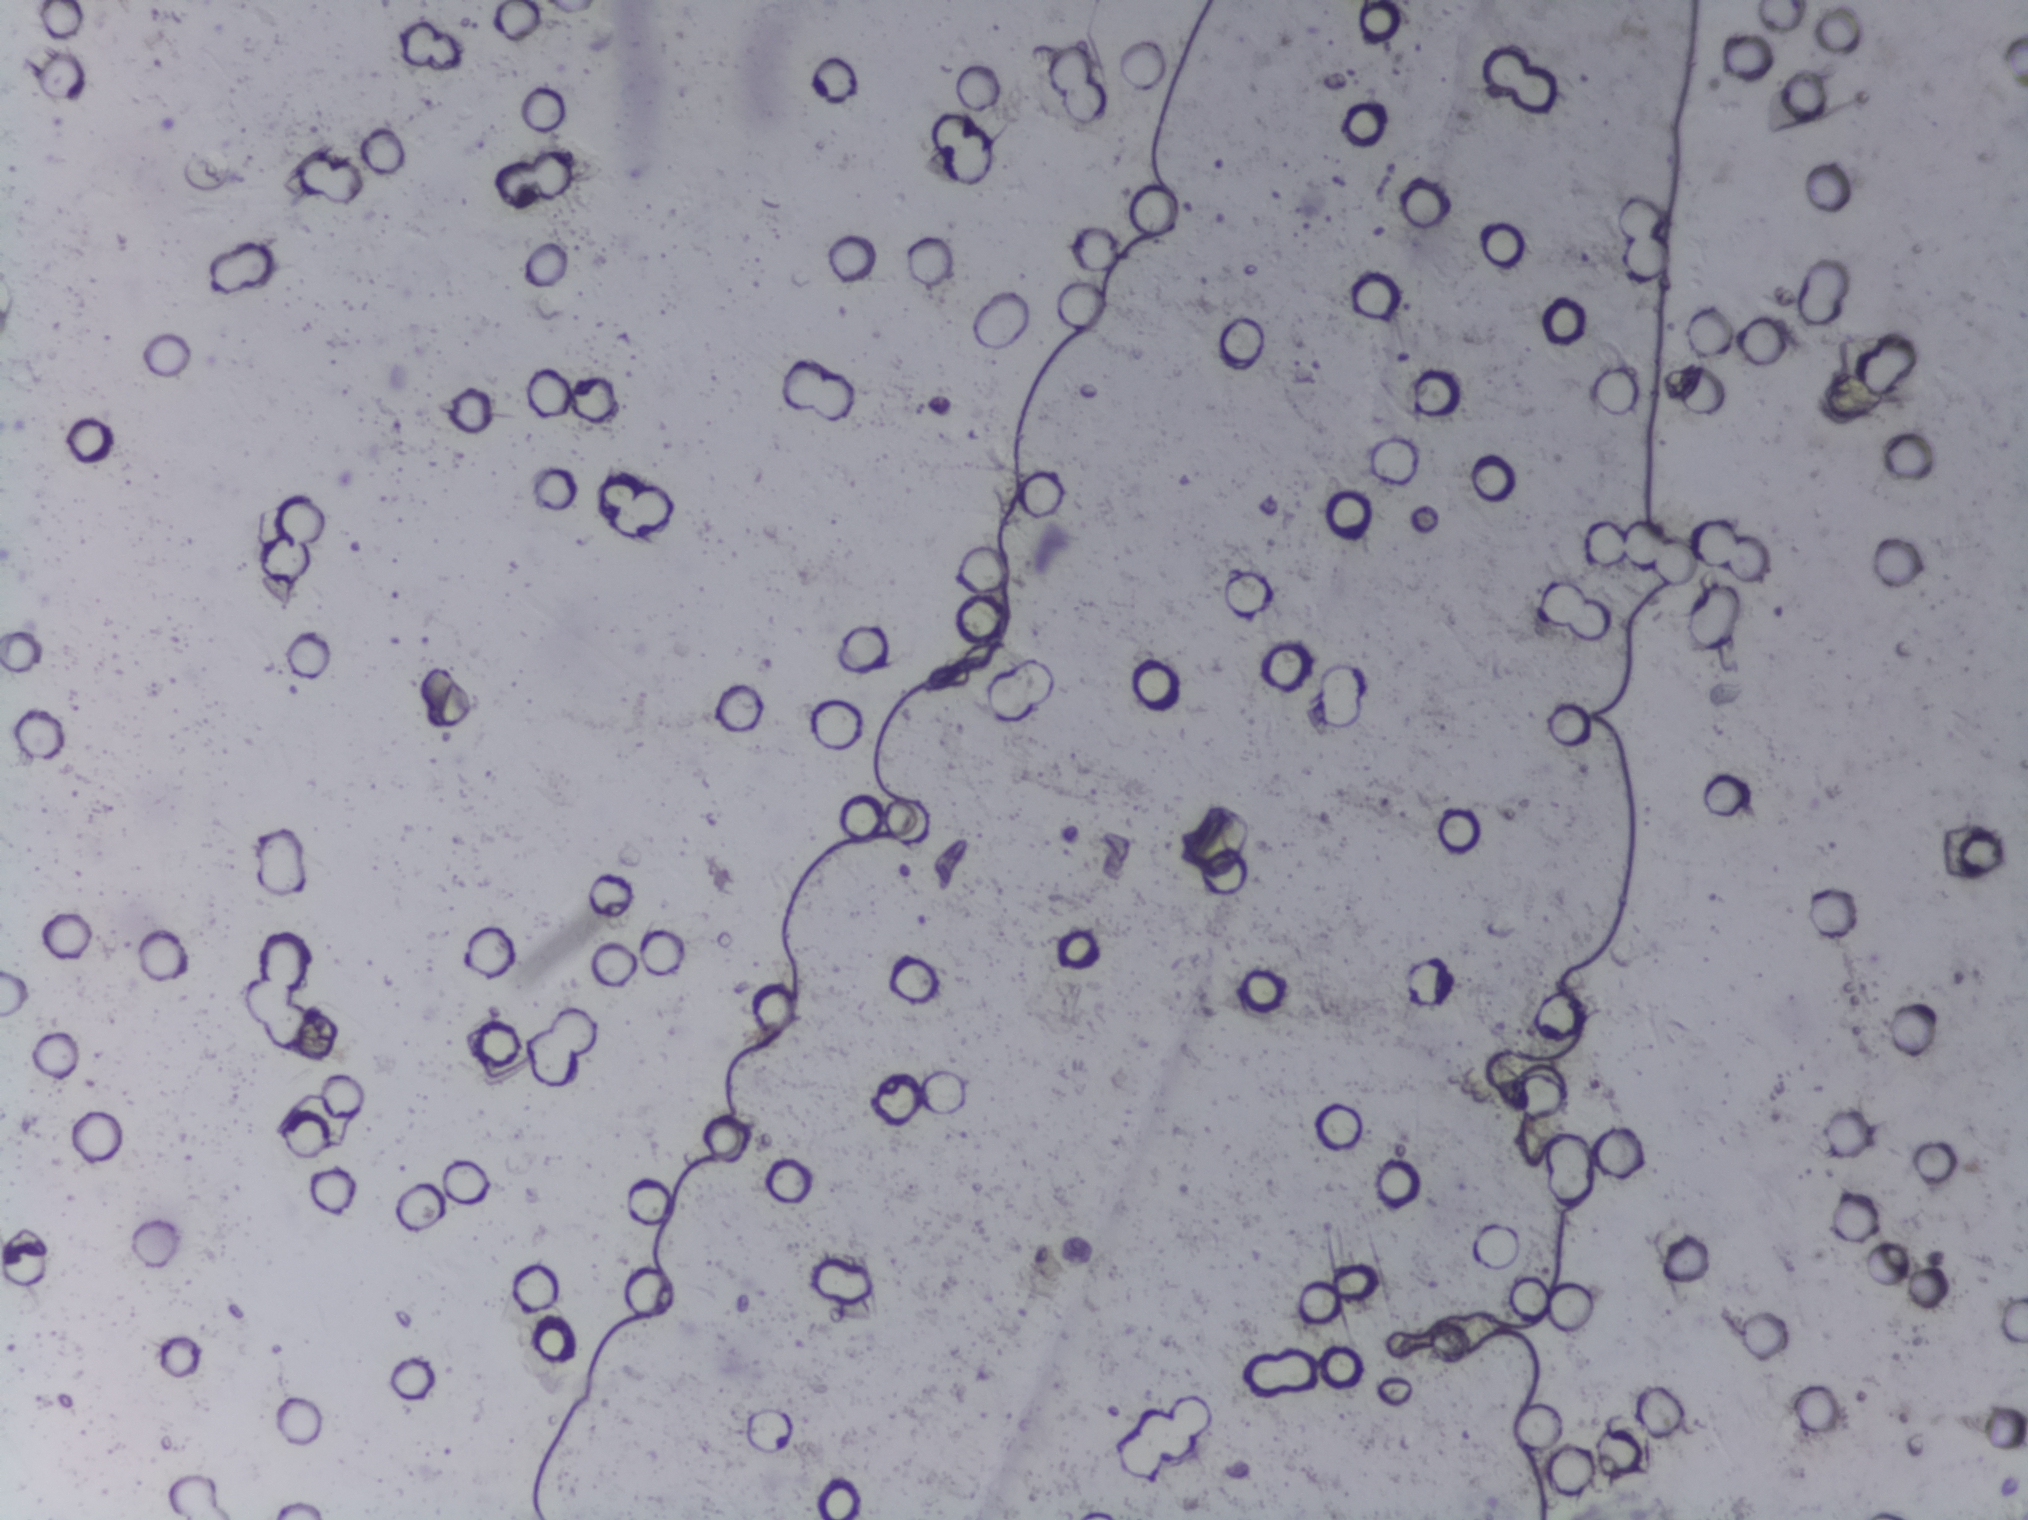
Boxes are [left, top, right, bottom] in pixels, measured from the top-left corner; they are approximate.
Schistosoma eggs: none outlined.
Photomicrograph of a urine filtration membrane, 4× objective. The field of view is about 1.5 mm × 1.1 mm.